Photograph from an automated digital microscope: urine filter membrane, 4× objective. The image covers about 1.5 × 1.1 mm of the membrane.
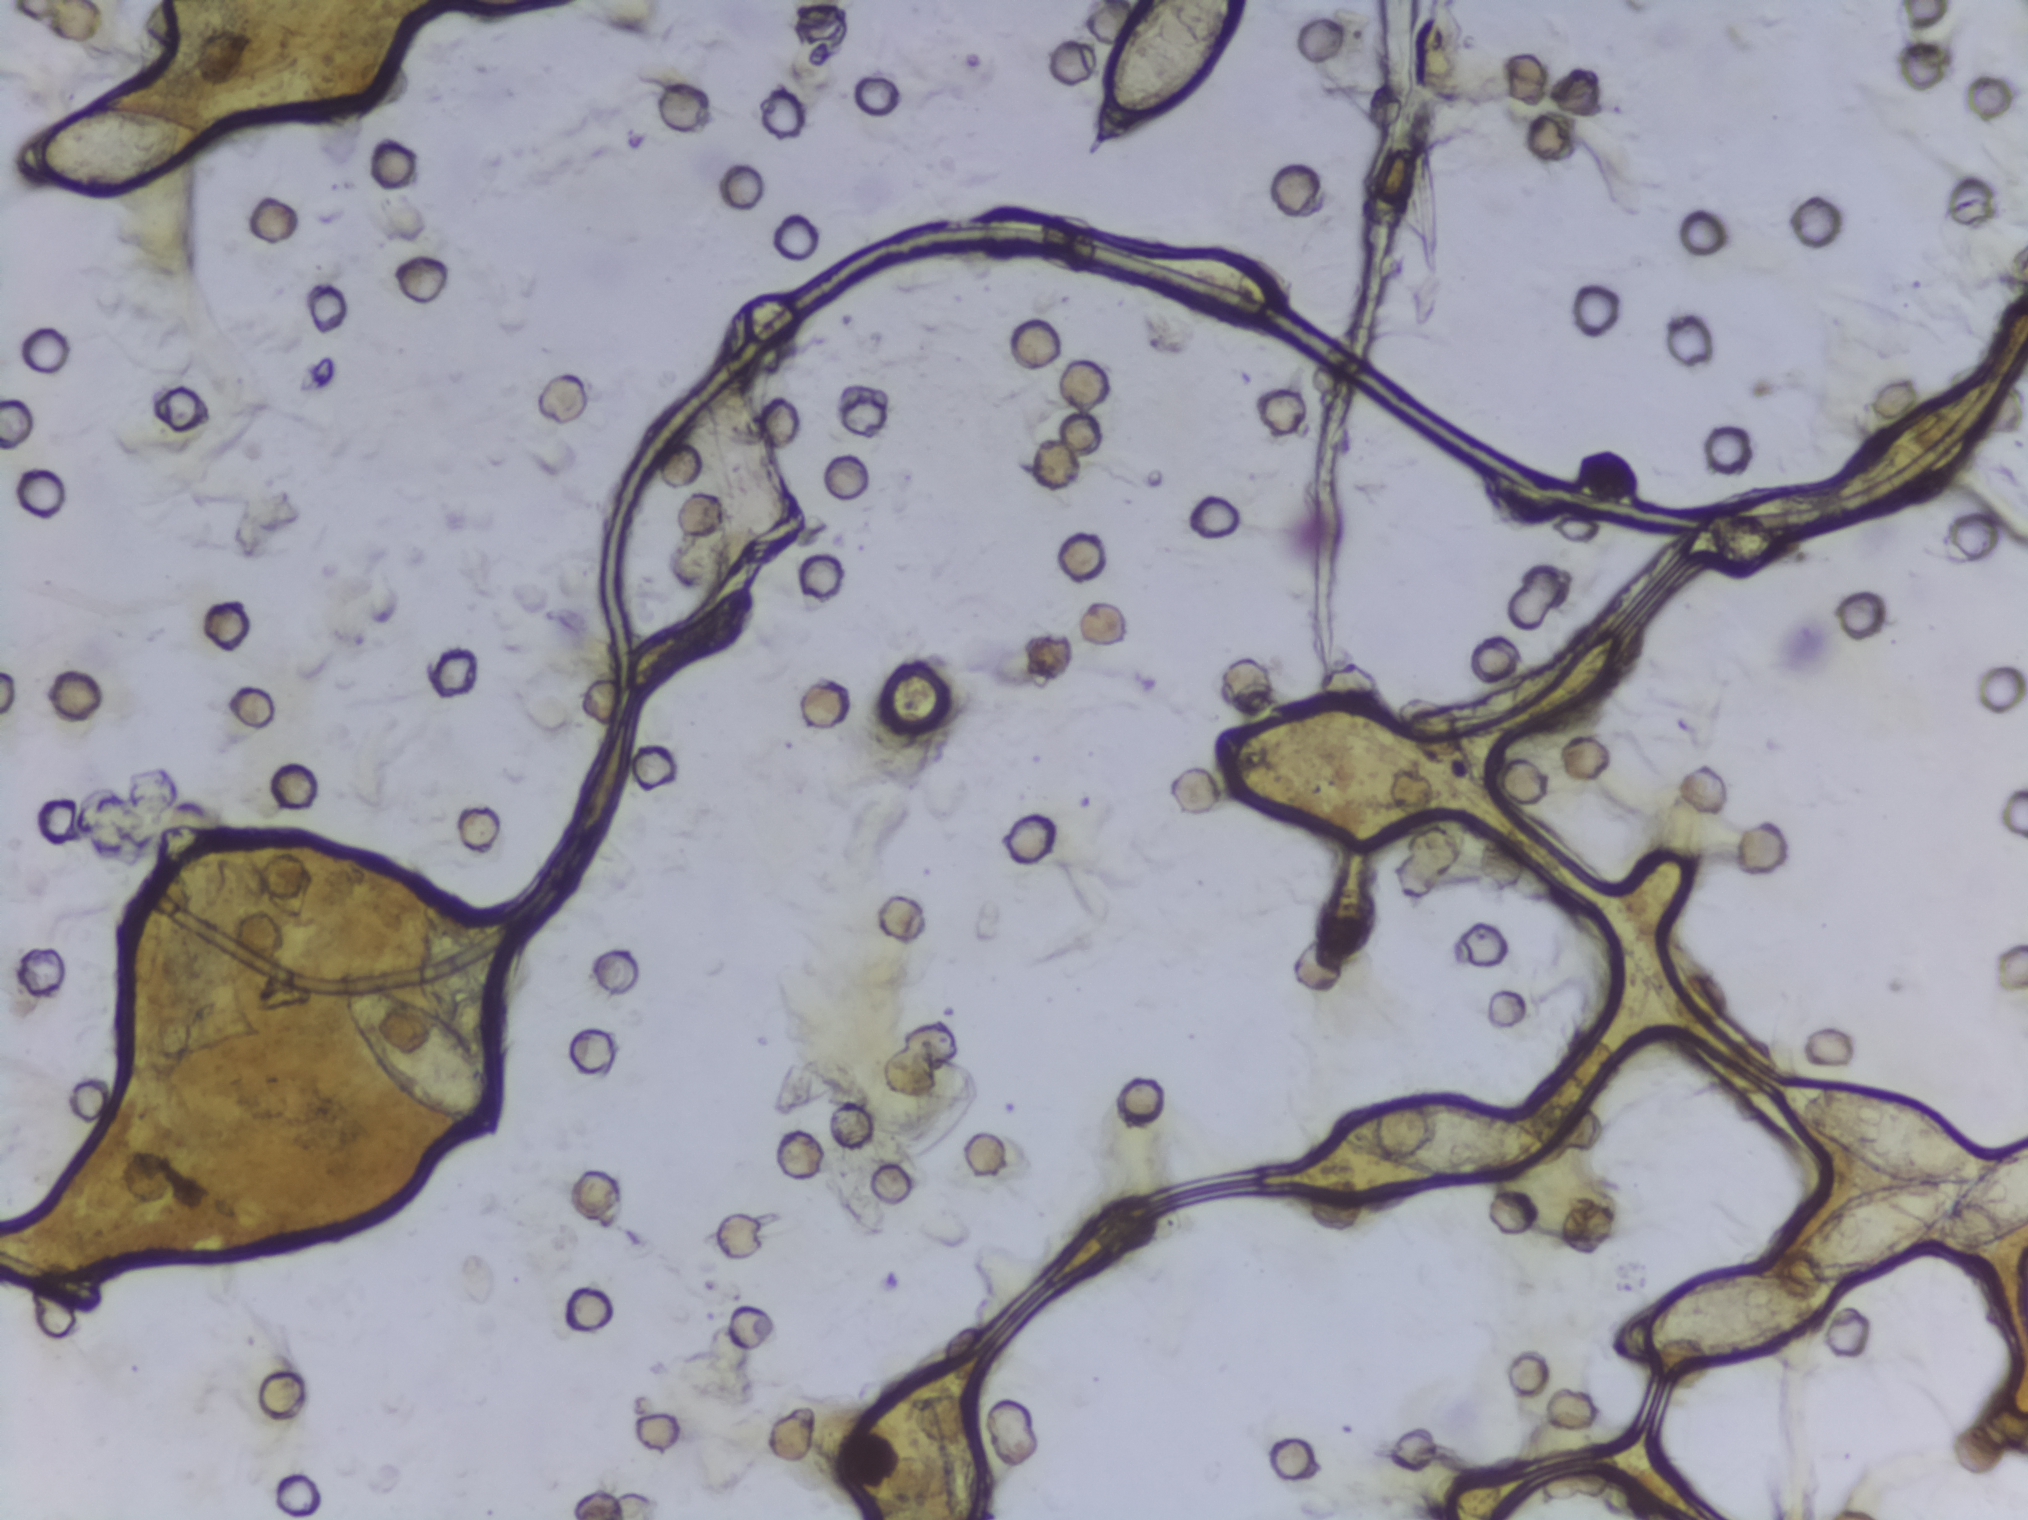
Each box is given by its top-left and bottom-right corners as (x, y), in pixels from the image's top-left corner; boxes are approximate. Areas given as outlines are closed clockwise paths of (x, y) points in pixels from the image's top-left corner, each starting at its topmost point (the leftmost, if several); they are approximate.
Five areas of this image are outlined as Schistosoma eggs, from left to right: box top-left (11, 101), bottom-right (216, 200); box top-left (338, 899), bottom-right (514, 1140); box top-left (1085, 0), bottom-right (1239, 159) (reaching the top edge of the frame); box top-left (1331, 1096), bottom-right (1554, 1184); outline (1790, 1077), (1877, 1085), (1932, 1100), (1952, 1112), (1987, 1165), (2027, 1137), (2027, 1226), (1955, 1255), (1943, 1250), (1938, 1230), (1872, 1270), (1844, 1278), (1839, 1306), (1822, 1322), (1745, 1359), (1675, 1369), (1616, 1360), (1611, 1330), (1639, 1304), (1708, 1272), (1777, 1265), (1827, 1204), (1858, 1186), (1883, 1182), (1816, 1144), (1785, 1114), (1778, 1082) (a cluster of eggs; reaching the right edge of the frame). Eggs that touch can end up inside the same outlined area.